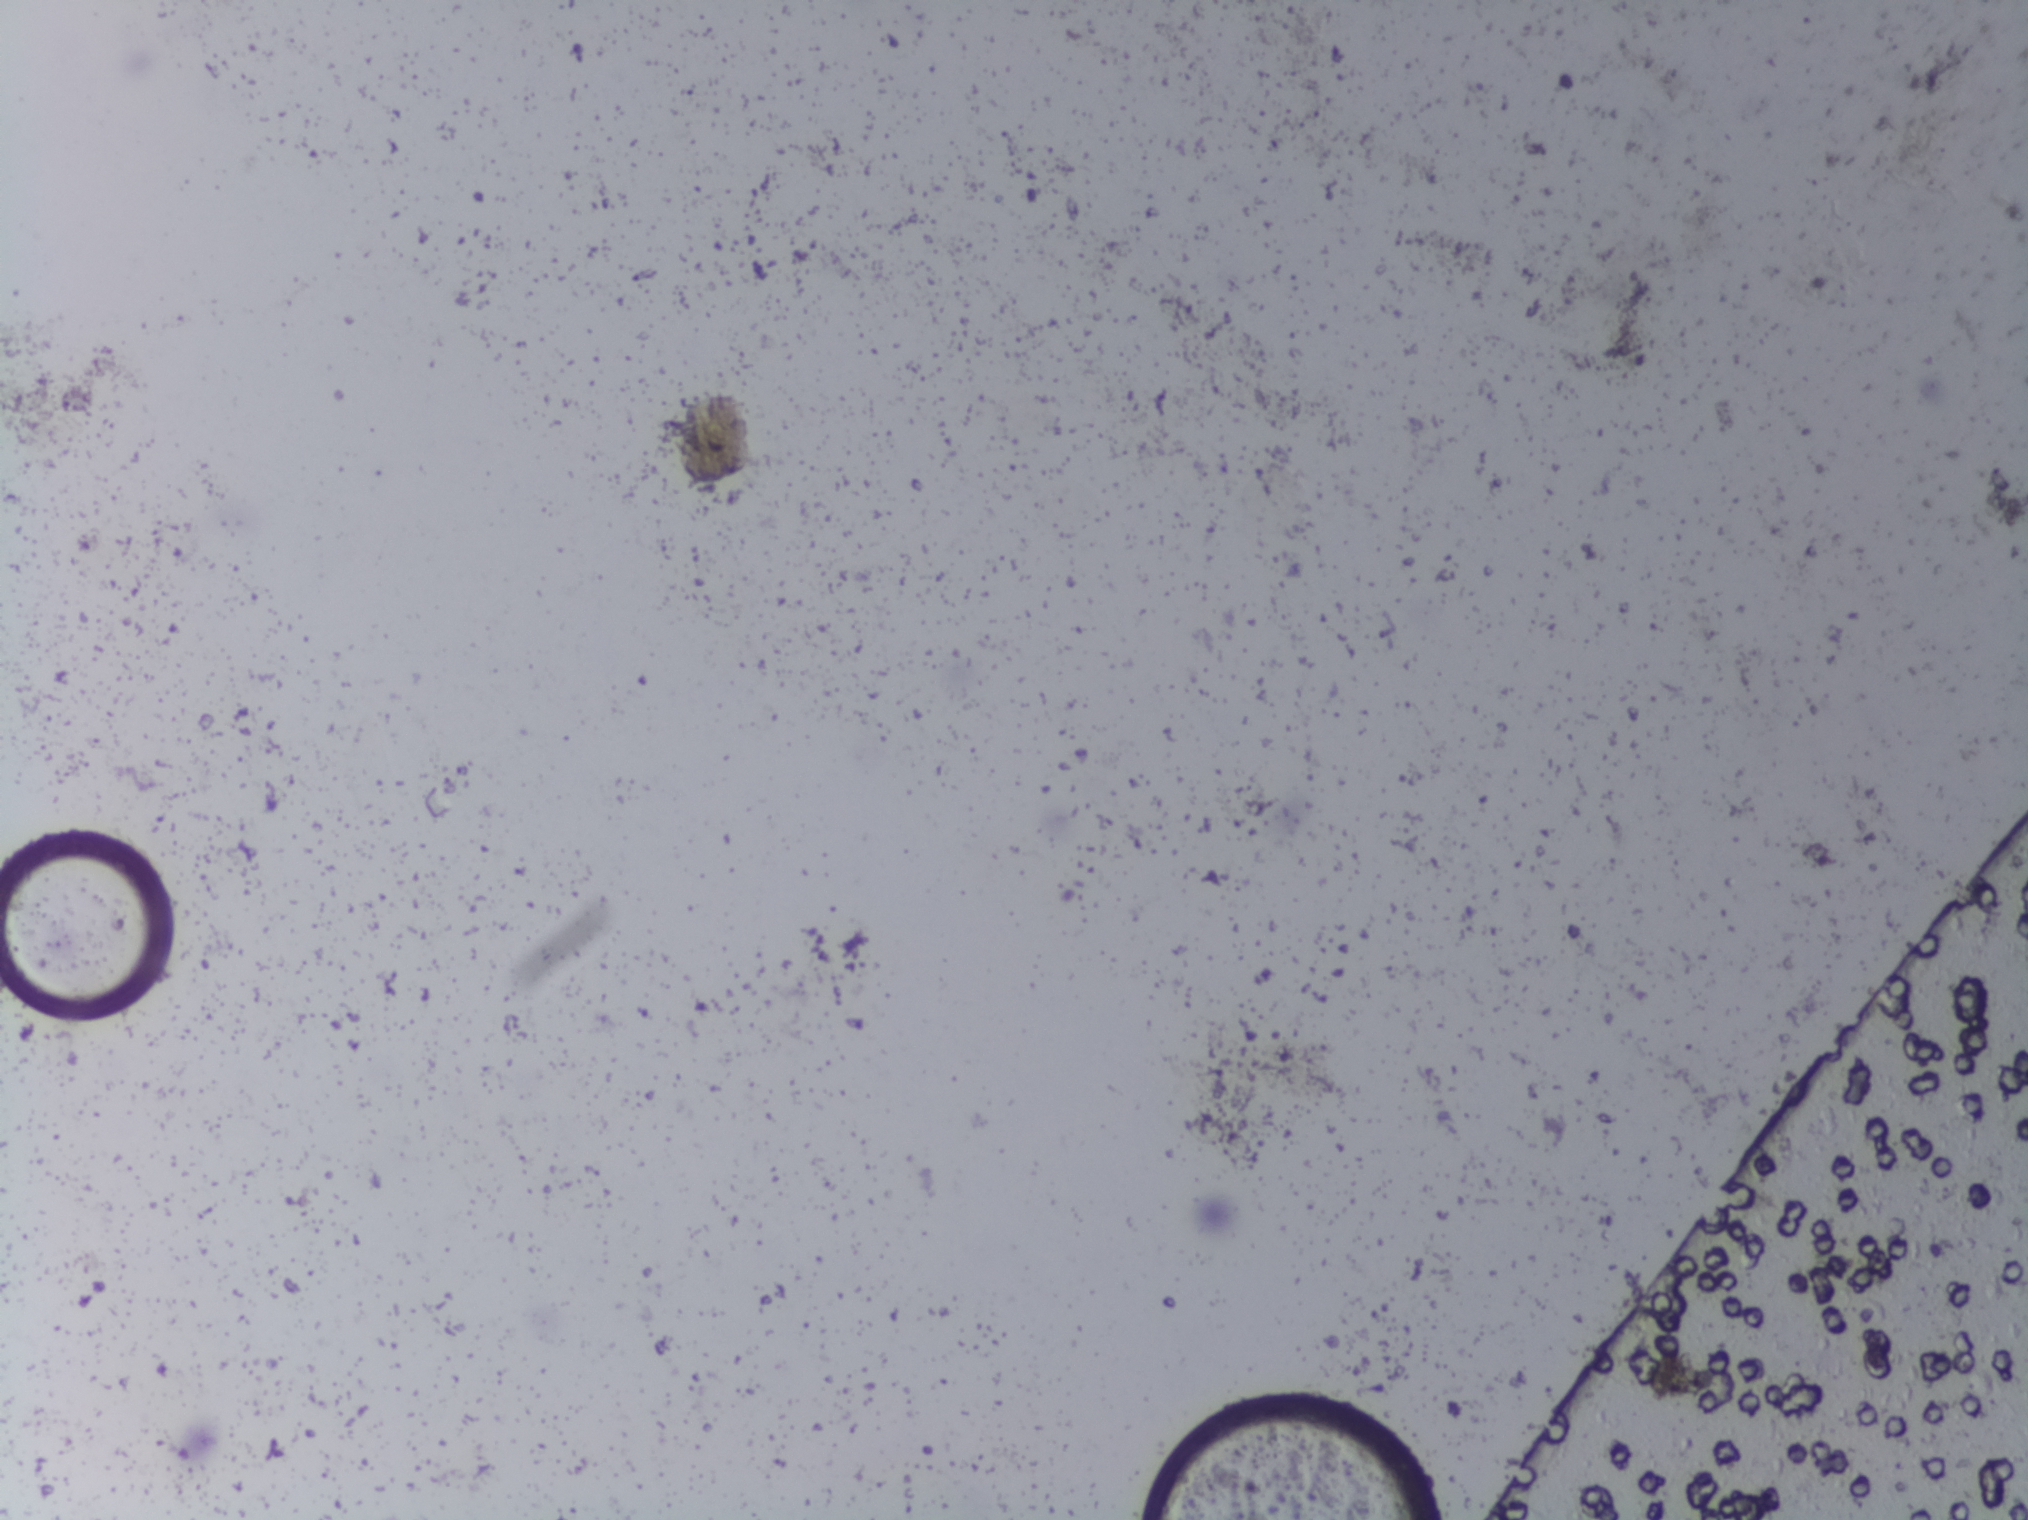
Photograph from an automated digital microscope: urine filter membrane, 4× objective. The field of view is about 1.5 mm × 1.1 mm.
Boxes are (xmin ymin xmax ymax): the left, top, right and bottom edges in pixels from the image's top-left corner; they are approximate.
The expert annotation marks no Schistosoma egg in this field of view.